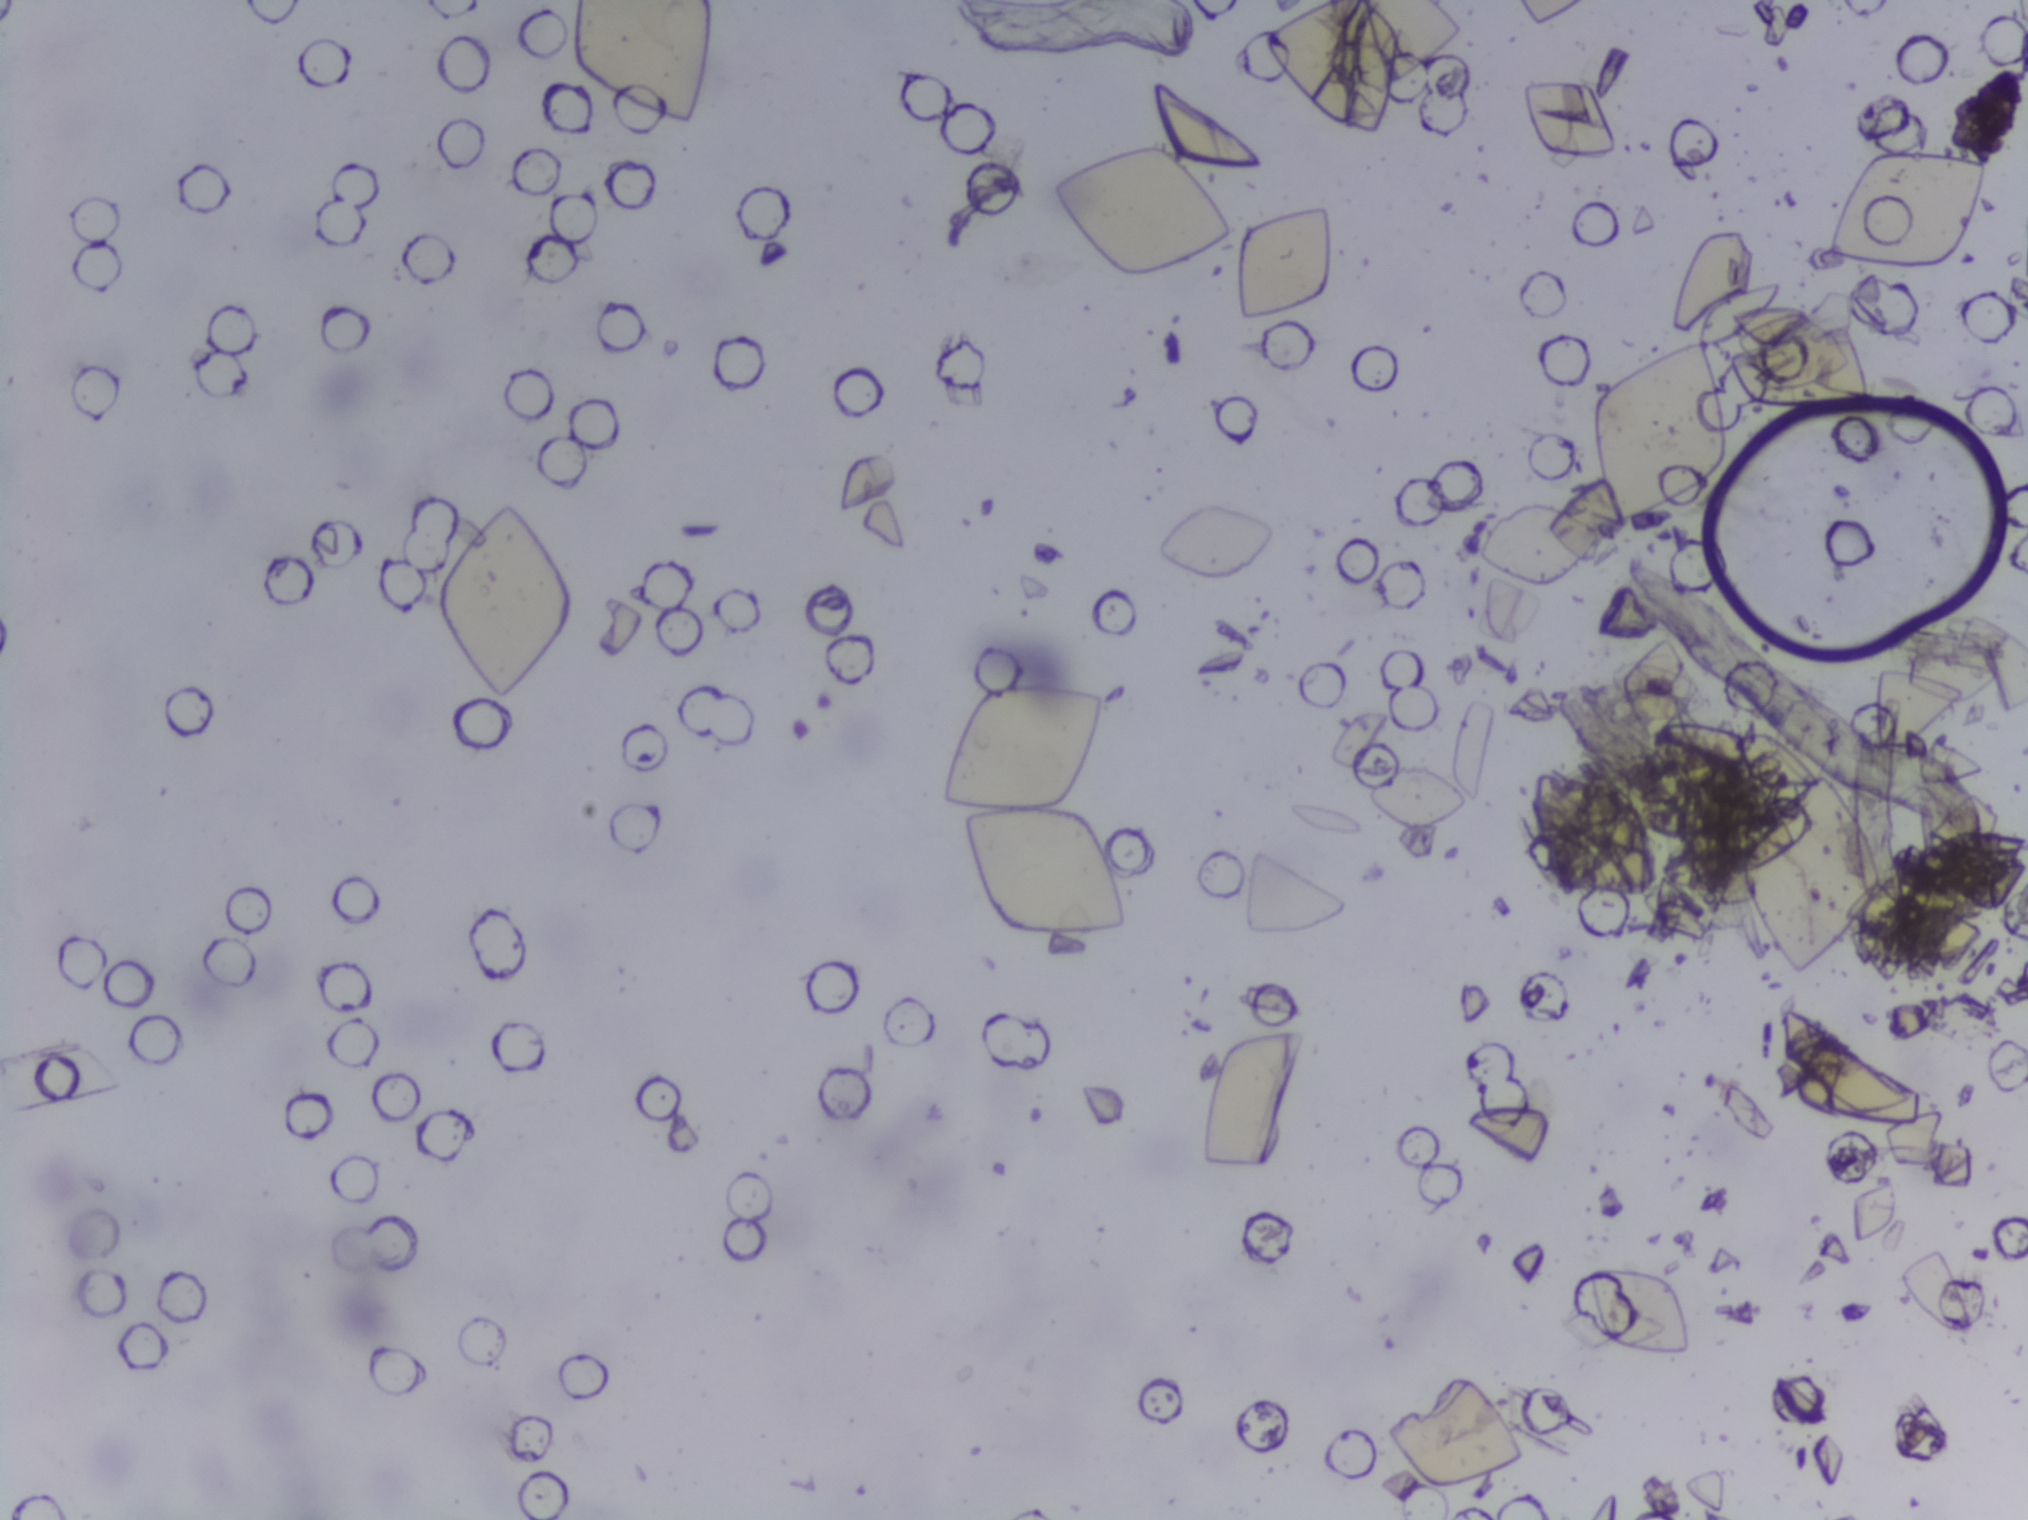
Photograph from an automated digital microscope: urine filter membrane, 4× objective.
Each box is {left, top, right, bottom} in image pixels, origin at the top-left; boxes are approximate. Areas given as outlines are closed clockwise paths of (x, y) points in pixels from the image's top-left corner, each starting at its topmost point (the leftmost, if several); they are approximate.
No Schistosoma egg is outlined in this image's expert annotation.